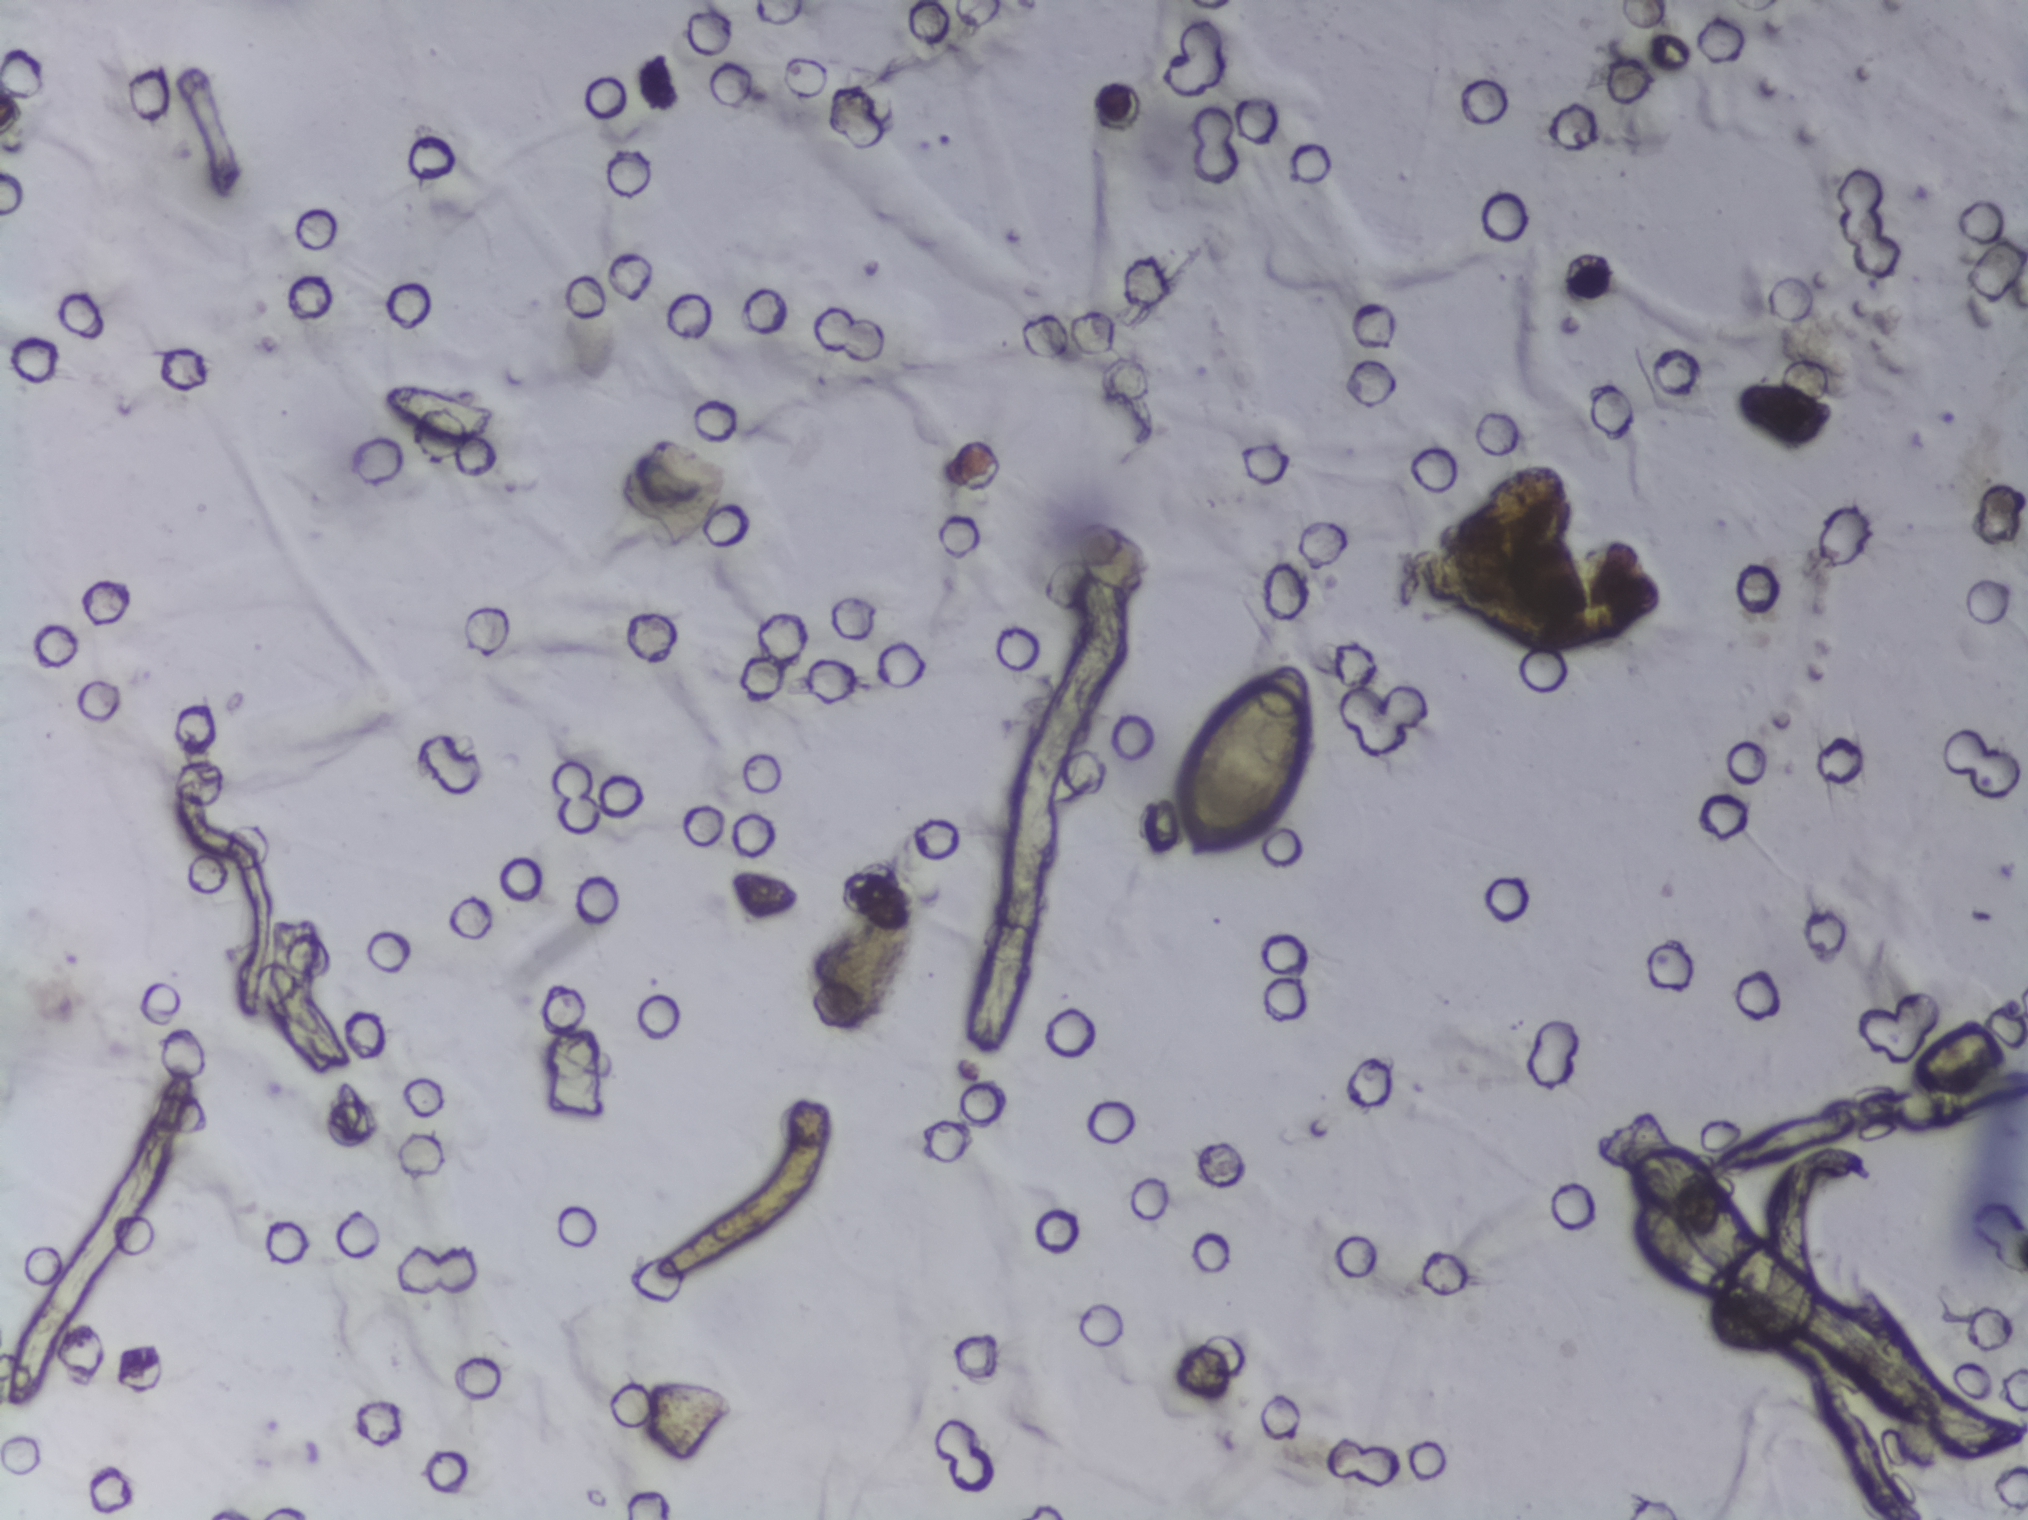
One field of view of a urine filter membrane, 4× objective, 2028 × 1520 pixels.
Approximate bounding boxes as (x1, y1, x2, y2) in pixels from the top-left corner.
Areas outlined as Schistosoma eggs:
1. (1175, 663, 1314, 862)
Eggs that touch can end up inside the same outlined area.